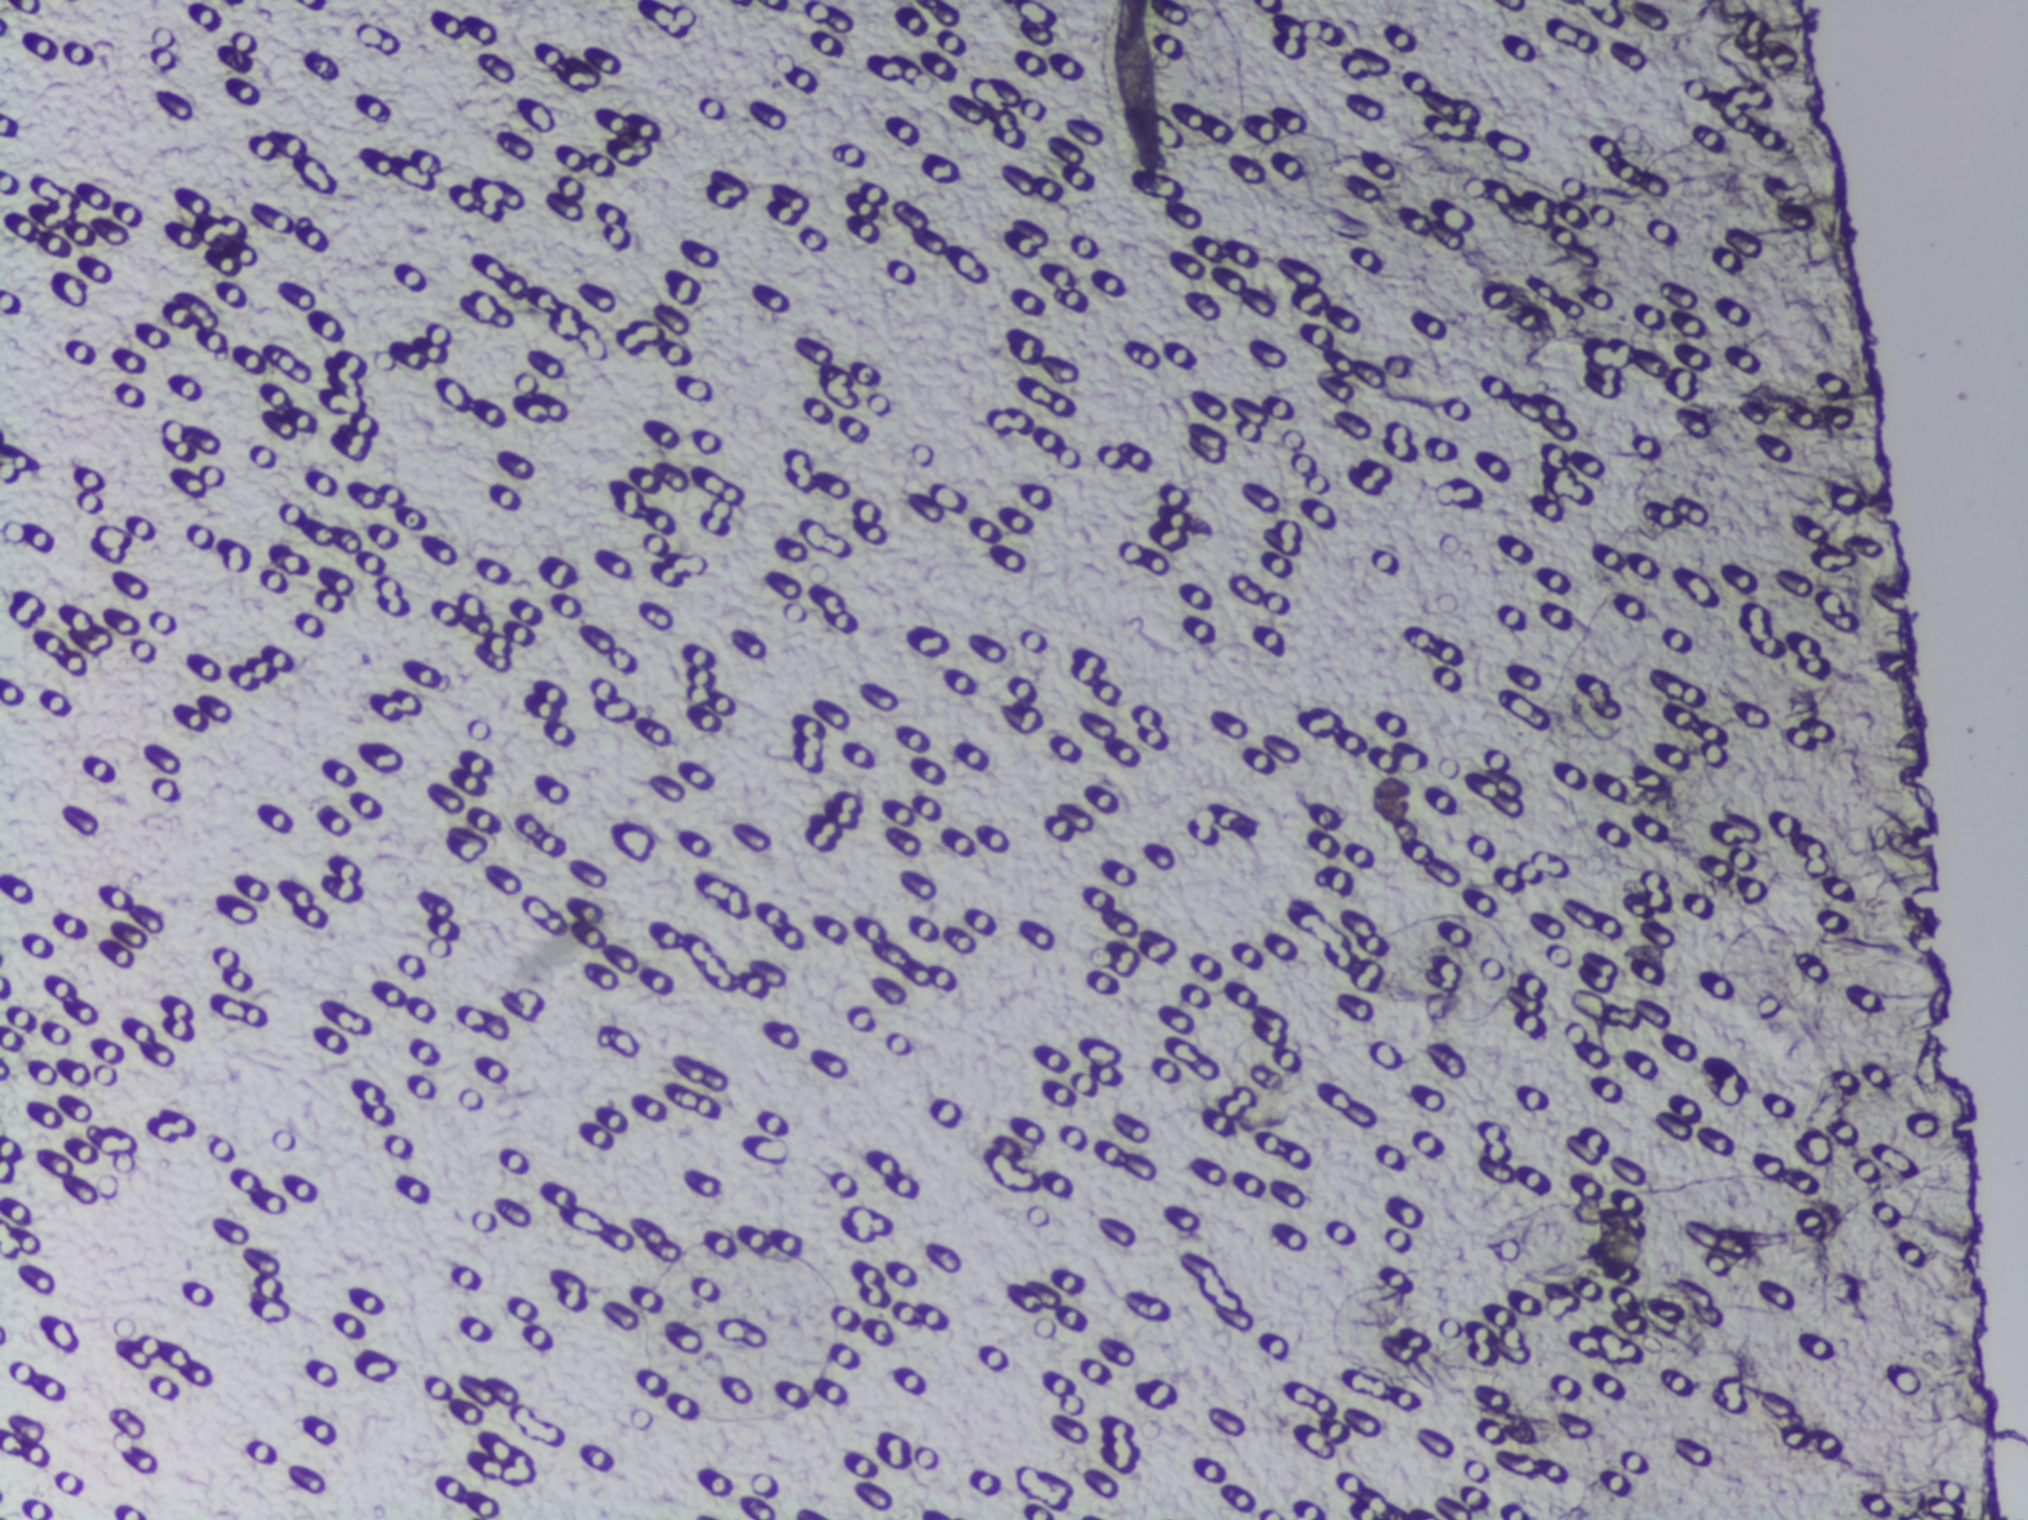
Photograph from an automated digital microscope: urine filter membrane, 4× objective. The field of view is about 1.5 mm × 1.1 mm.
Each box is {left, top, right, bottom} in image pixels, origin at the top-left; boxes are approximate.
The expert annotation marks no Schistosoma egg in this field of view.